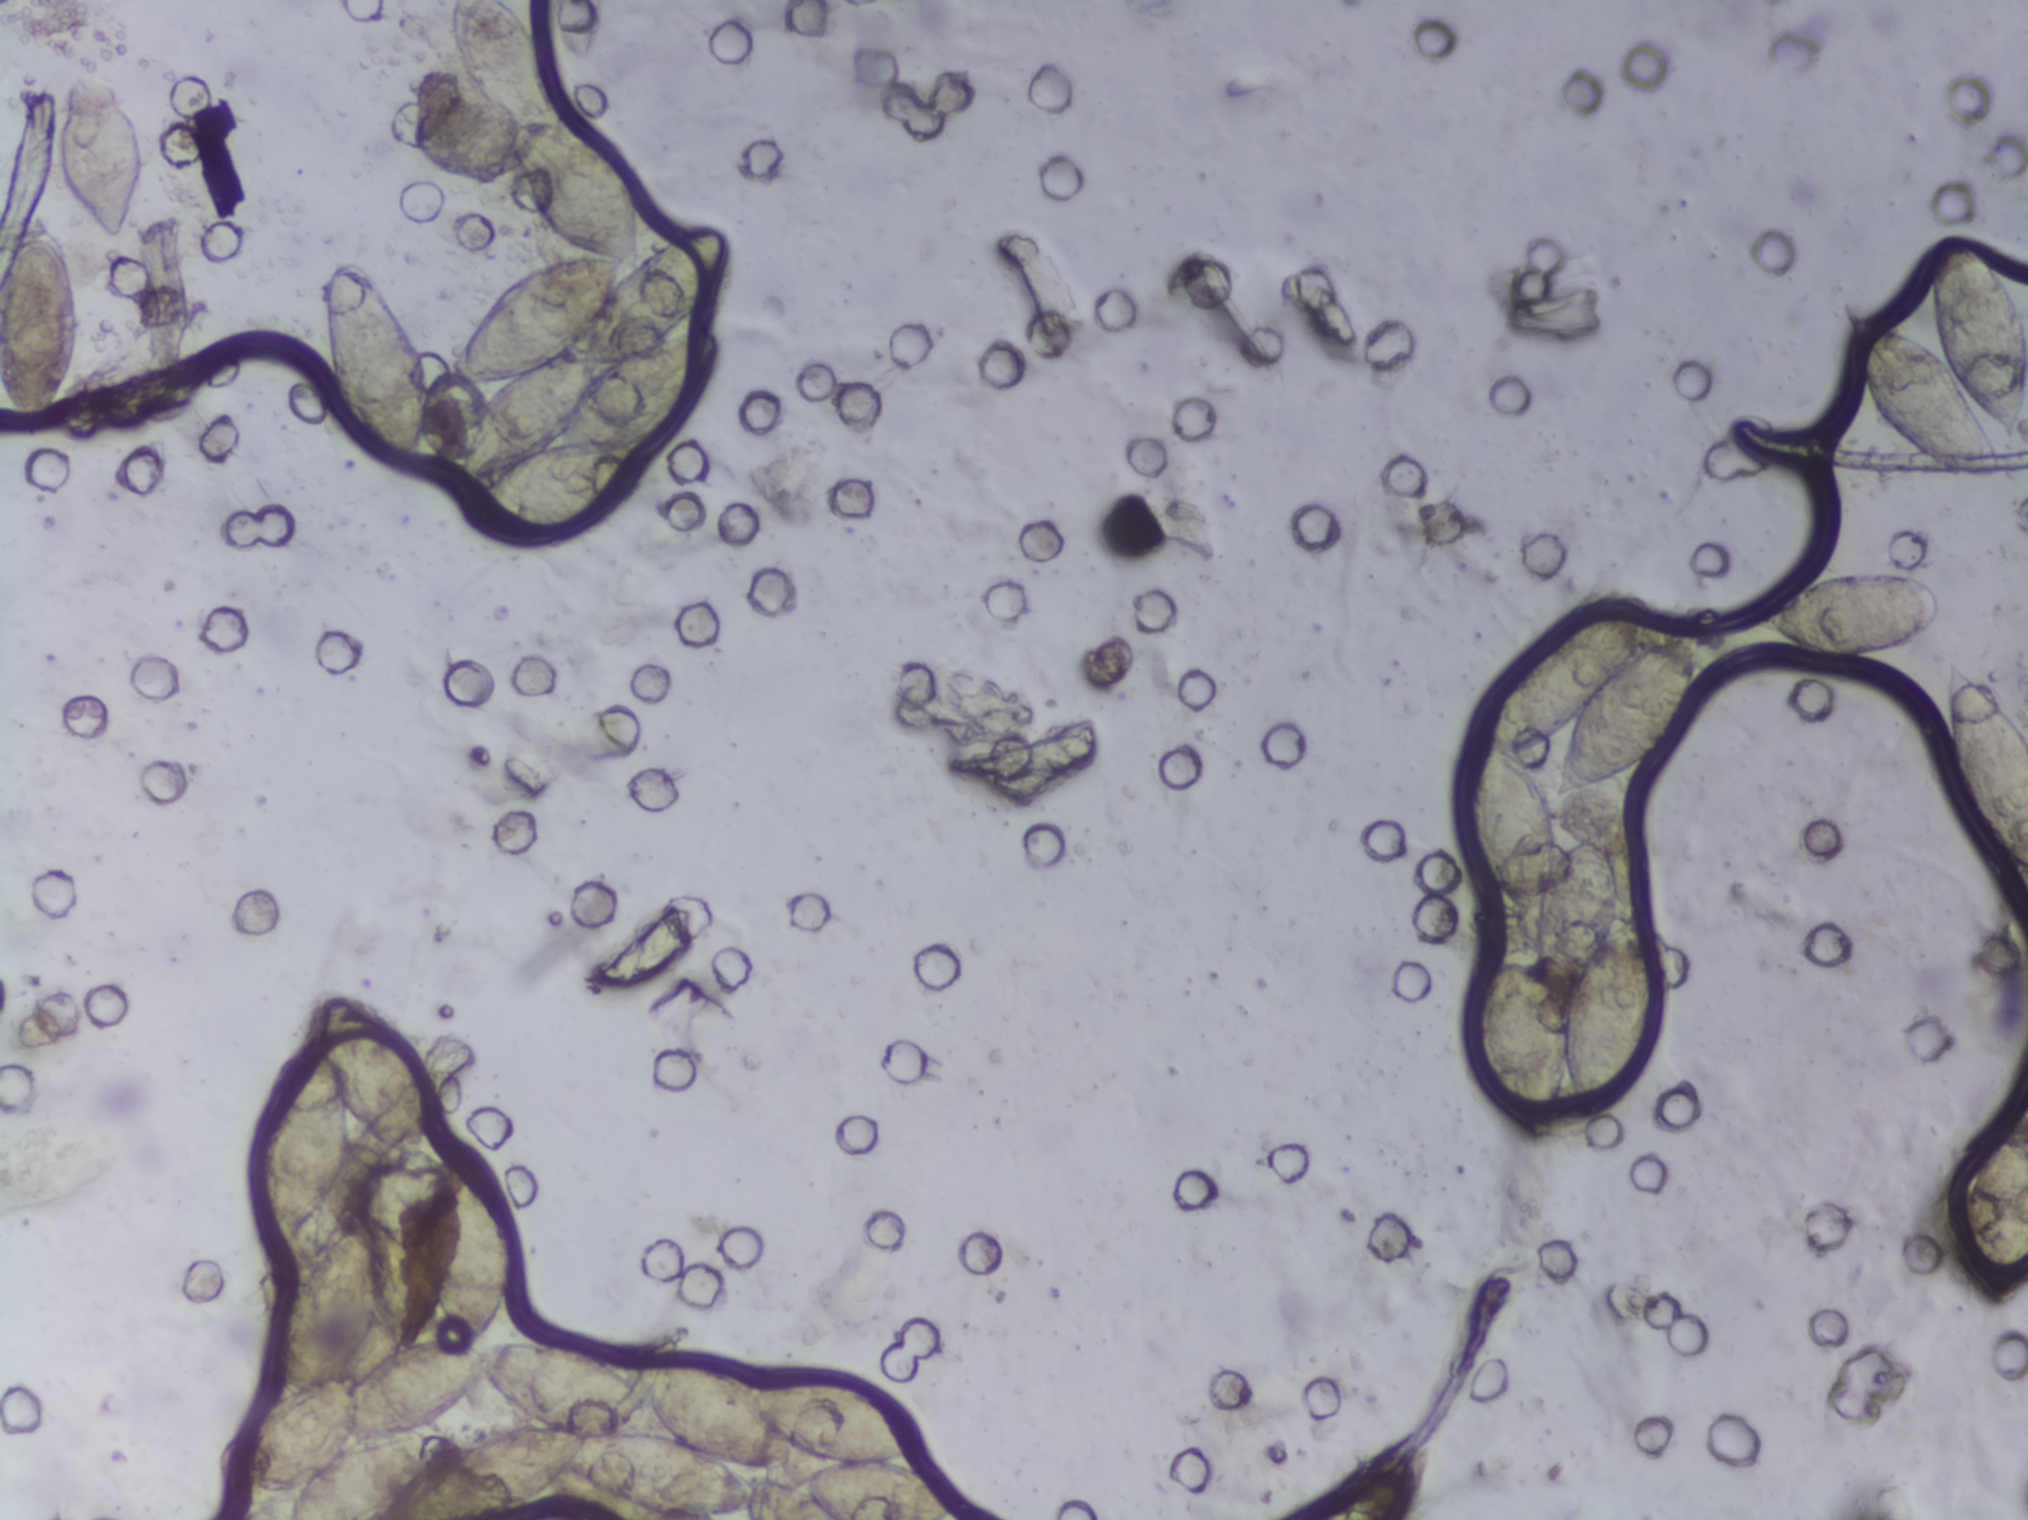
Photograph from an automated digital microscope: urine filter membrane, 4× objective.
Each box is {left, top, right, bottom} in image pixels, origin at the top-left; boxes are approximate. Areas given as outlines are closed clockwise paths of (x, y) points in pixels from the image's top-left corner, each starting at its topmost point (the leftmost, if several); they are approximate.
Schistosoma eggs are outlined in ten areas of this image, listed from left to right: box {0, 203, 79, 444} (reaching the left edge of the frame); box {52, 64, 147, 248}; outline (339, 985), (355, 985), (368, 1002), (401, 1021), (434, 1062), (439, 1085), (439, 1143), (433, 1148), (395, 1150), (357, 1122), (360, 1195), (354, 1208), (380, 1216), (367, 1189), (361, 1147), (413, 1155), (446, 1171), (480, 1152), (507, 1182), (527, 1225), (527, 1283), (514, 1290), (482, 1339), (575, 1342), (617, 1364), (663, 1360), (748, 1382), (817, 1377), (874, 1386), (918, 1422), (926, 1441), (919, 1452), (875, 1459), (950, 1483), (964, 1494), (966, 1507), (949, 1519), (711, 1519), (593, 1494), (561, 1477), (531, 1500), (469, 1519), (279, 1519), (290, 1490), (217, 1481), (211, 1463), (229, 1427), (274, 1393), (269, 1304), (284, 1279), (254, 1225), (248, 1159), (291, 1068), (311, 1045), (318, 1001) (eggs clustered together; reaching the bottom edge of the frame); box {319, 255, 434, 476}; outline (445, 0), (511, 0), (535, 19), (558, 68), (565, 124), (588, 129), (630, 165), (646, 251), (706, 227), (722, 227), (735, 238), (727, 285), (699, 325), (710, 325), (725, 339), (726, 376), (717, 397), (662, 438), (665, 466), (602, 524), (544, 549), (490, 543), (460, 520), (457, 500), (479, 480), (460, 478), (460, 460), (489, 385), (456, 377), (455, 346), (509, 276), (553, 257), (597, 253), (561, 241), (526, 208), (509, 164), (507, 127), (476, 109), (462, 89), (449, 50) (eggs clustered together; reaching the top edge of the frame); outline (1605, 584), (1624, 584), (1652, 598), (1643, 648), (1677, 633), (1694, 639), (1699, 679), (1687, 719), (1671, 743), (1636, 770), (1570, 803), (1553, 793), (1568, 728), (1521, 752), (1555, 810), (1557, 850), (1589, 836), (1614, 855), (1615, 923), (1644, 917), (1661, 985), (1650, 1064), (1634, 1098), (1611, 1119), (1584, 1120), (1562, 1059), (1555, 1075), (1555, 1139), (1546, 1143), (1497, 1107), (1468, 1054), (1479, 977), (1497, 959), (1516, 956), (1534, 966), (1535, 959), (1523, 913), (1482, 863), (1475, 844), (1465, 791), (1472, 751), (1465, 740), (1466, 716), (1498, 658), (1538, 617) (eggs clustered together); box {1748, 566, 1942, 663}; box {1836, 231, 2027, 483} (reaching the right edge of the frame); box {1943, 658, 2027, 913} (reaching the right edge of the frame); box {1955, 1090, 2027, 1304} (reaching the right edge of the frame). An outlined area can hold more than one egg. Any one outlined egg may, rarely, be S. mansoni rather than S. haematobium.